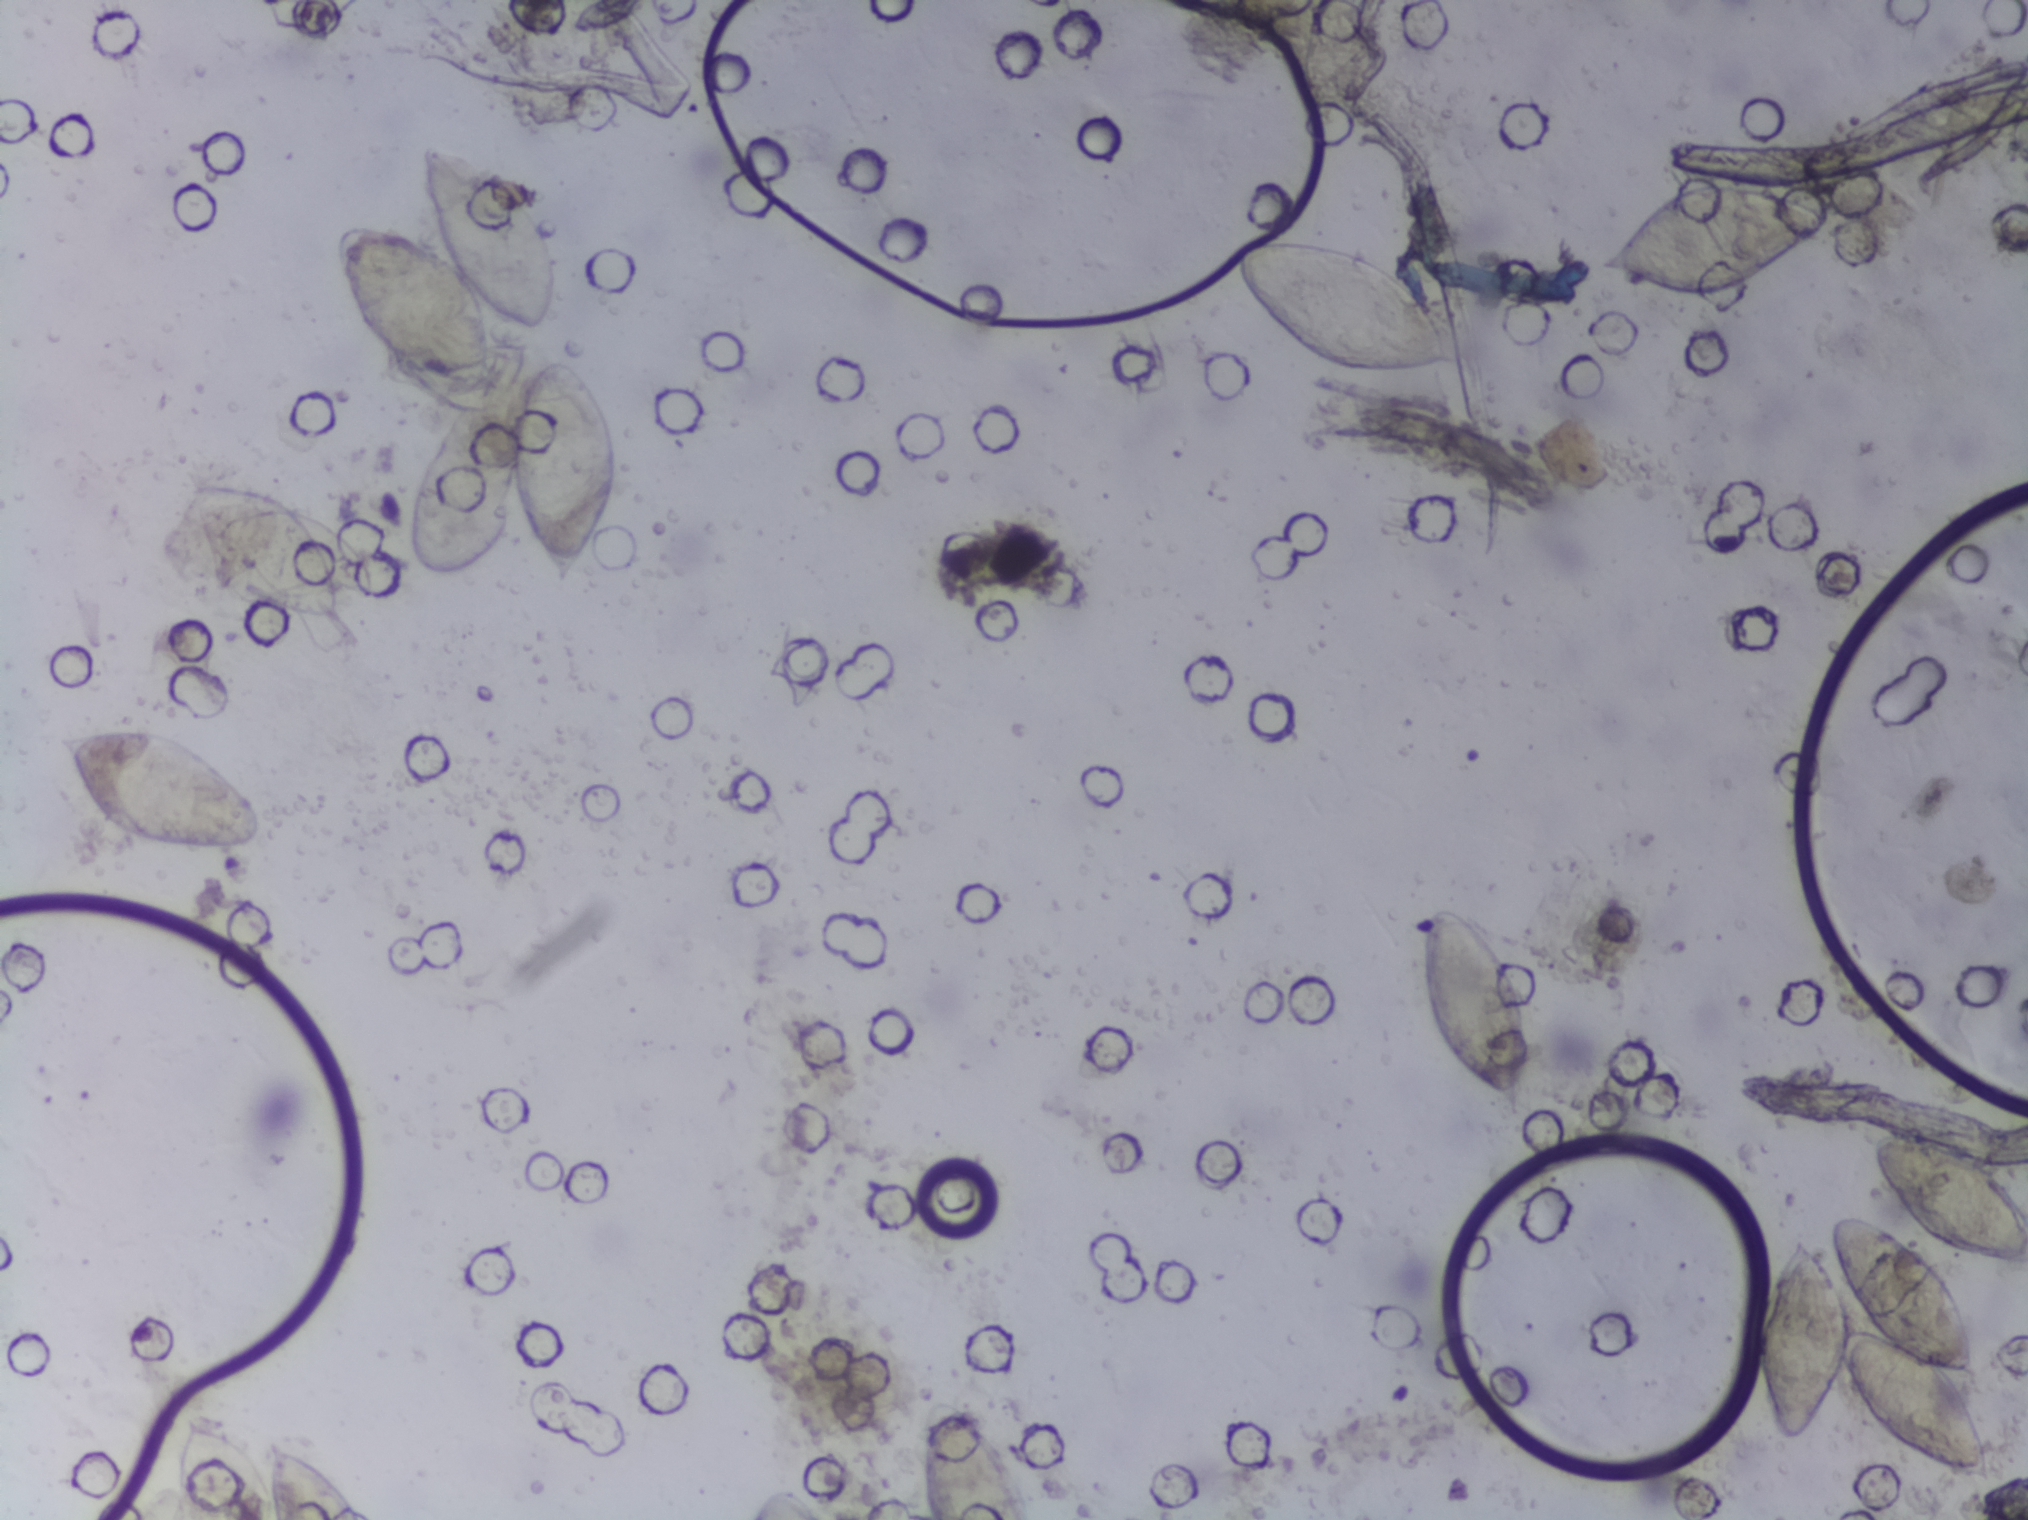
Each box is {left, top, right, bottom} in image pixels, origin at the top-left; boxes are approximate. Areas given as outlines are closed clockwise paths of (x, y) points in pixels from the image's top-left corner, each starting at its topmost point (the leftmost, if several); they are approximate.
Findings: nine areas outlined as Schistosoma eggs. Locations, left to right: box {53, 721, 266, 854}; box {169, 1413, 361, 1519} (reaching the bottom edge of the frame); outline (419, 140), (466, 150), (502, 169), (538, 202), (552, 230), (558, 307), (540, 333), (505, 331), (502, 362), (526, 348), (533, 360), (540, 354), (570, 356), (596, 381), (616, 437), (616, 478), (600, 515), (600, 535), (566, 588), (515, 514), (492, 551), (460, 575), (421, 576), (407, 560), (409, 490), (431, 431), (464, 389), (433, 384), (363, 339), (329, 275), (327, 234), (336, 222), (338, 229), (346, 220), (370, 220), (432, 237), (417, 183) (eggs clustered together); box {917, 1391, 1029, 1519} (reaching the bottom edge of the frame); box {1231, 238, 1460, 375}; box {1413, 903, 1526, 1122}; box {1597, 178, 1825, 303}; box {1750, 1213, 1992, 1482}; box {1875, 1133, 2027, 1269} (reaching the right edge of the frame). An outlined area can hold more than one egg.
Photomicrograph of a urine filtration membrane, 4× objective.